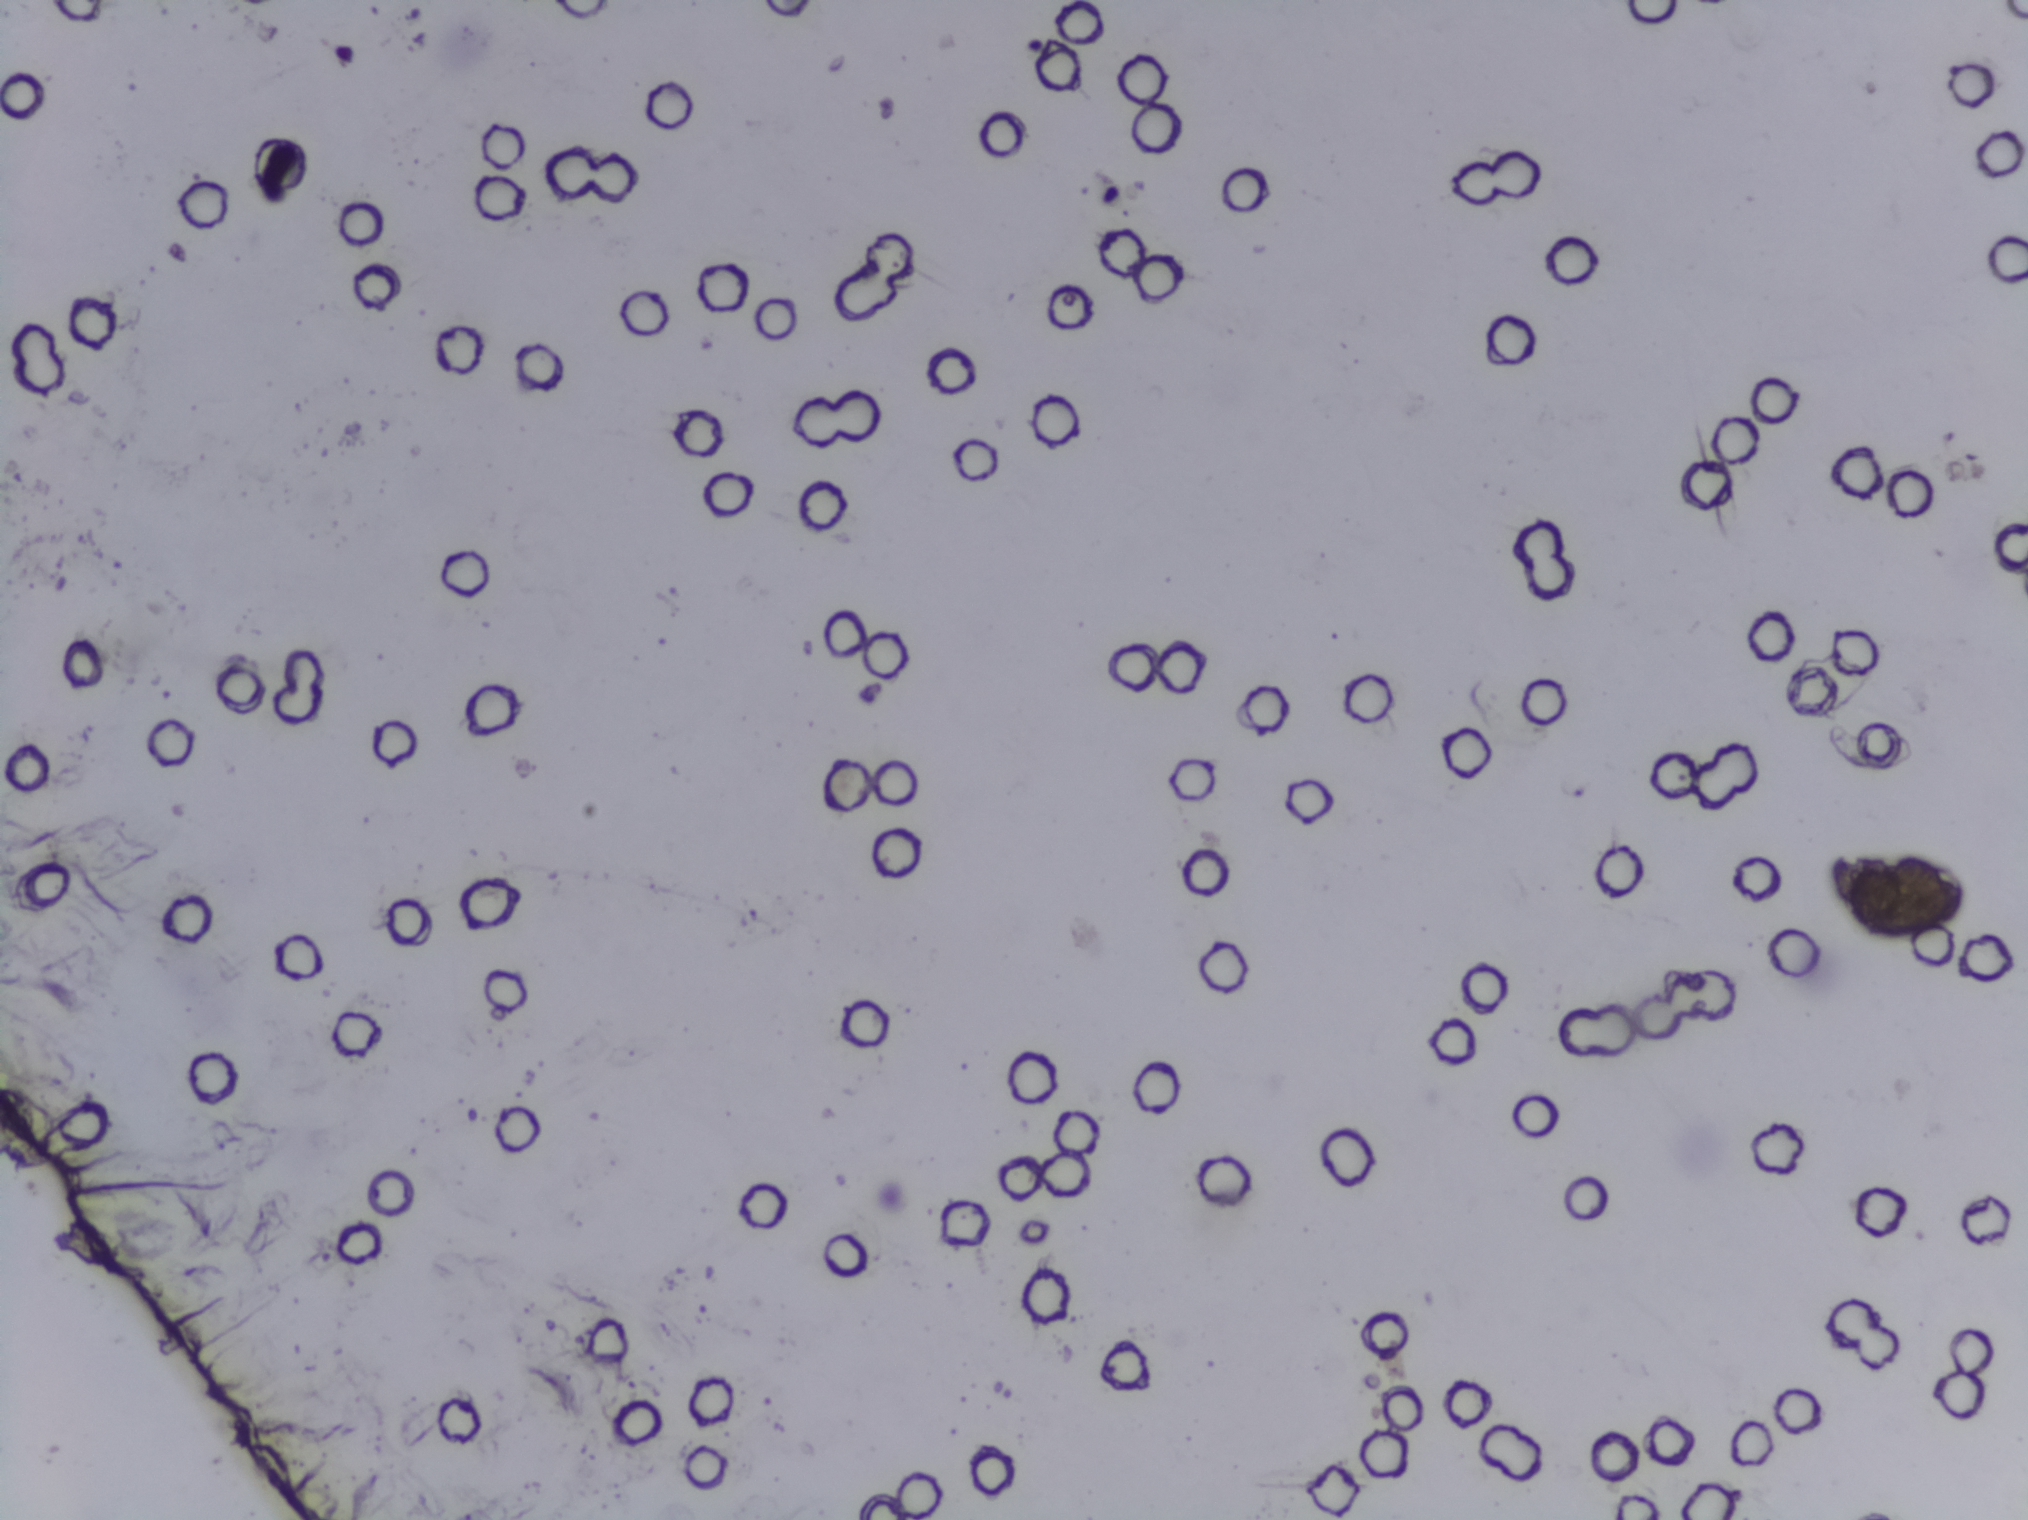
Photograph from an automated digital microscope: urine filter membrane, 4× objective.
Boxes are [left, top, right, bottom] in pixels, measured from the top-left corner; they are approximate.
The expert annotation outlines no Schistosoma egg in this image.